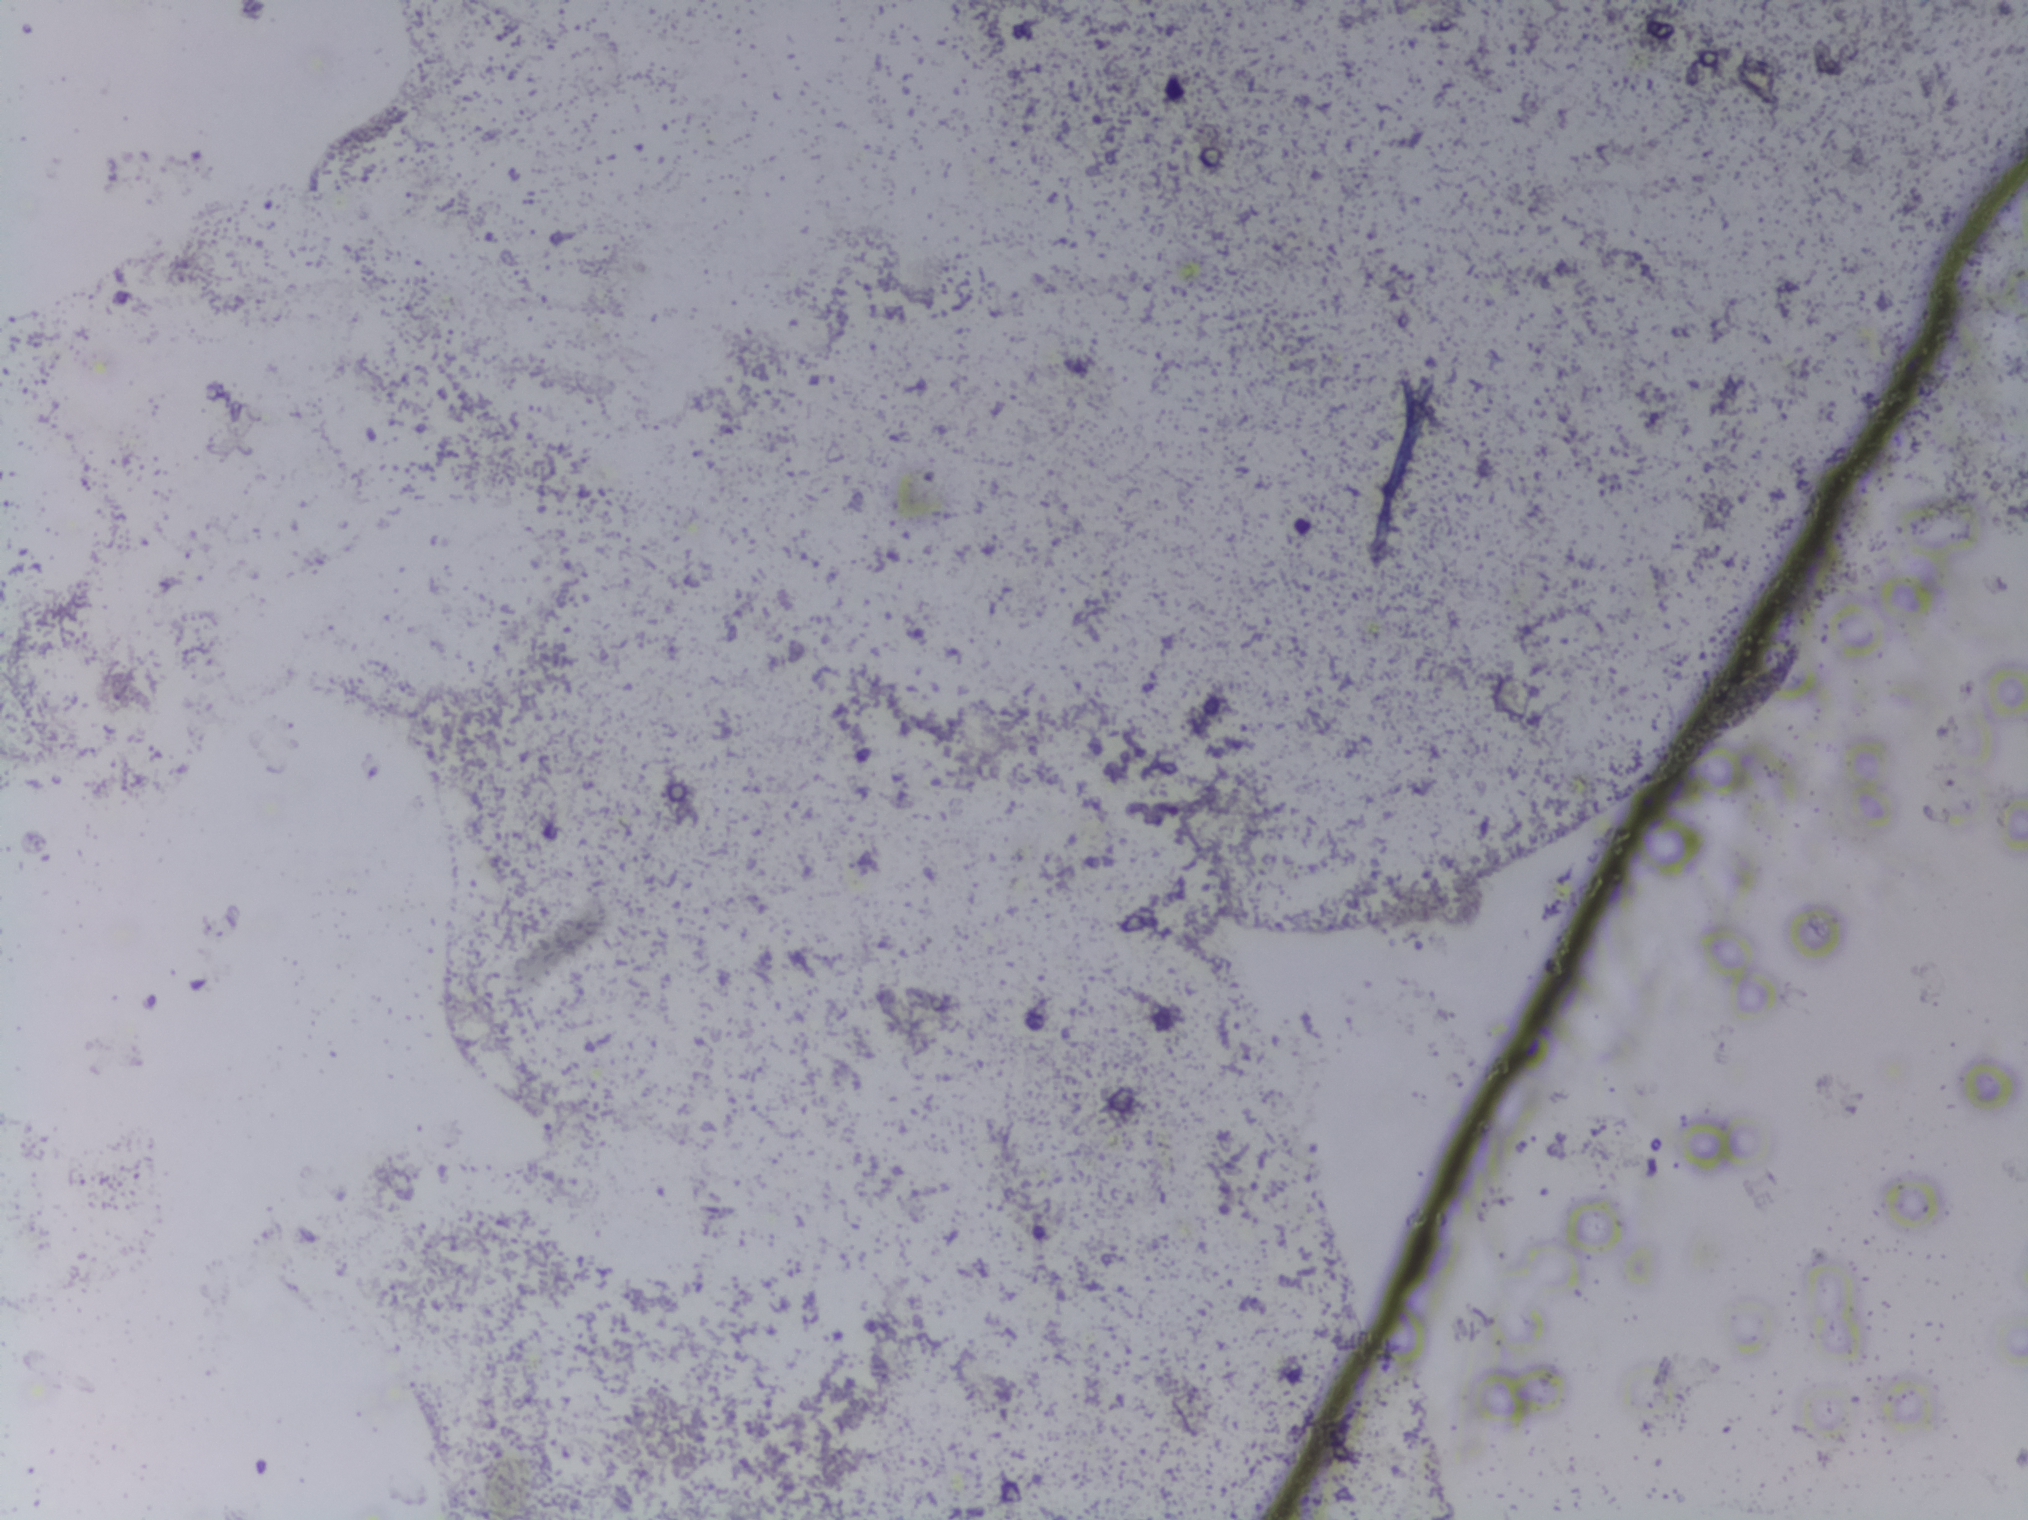
One field of view of a urine filter membrane, 4× objective, 2028 × 1520 pixels.
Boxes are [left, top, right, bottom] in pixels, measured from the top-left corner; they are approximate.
The expert annotation outlines no Schistosoma egg in this image.